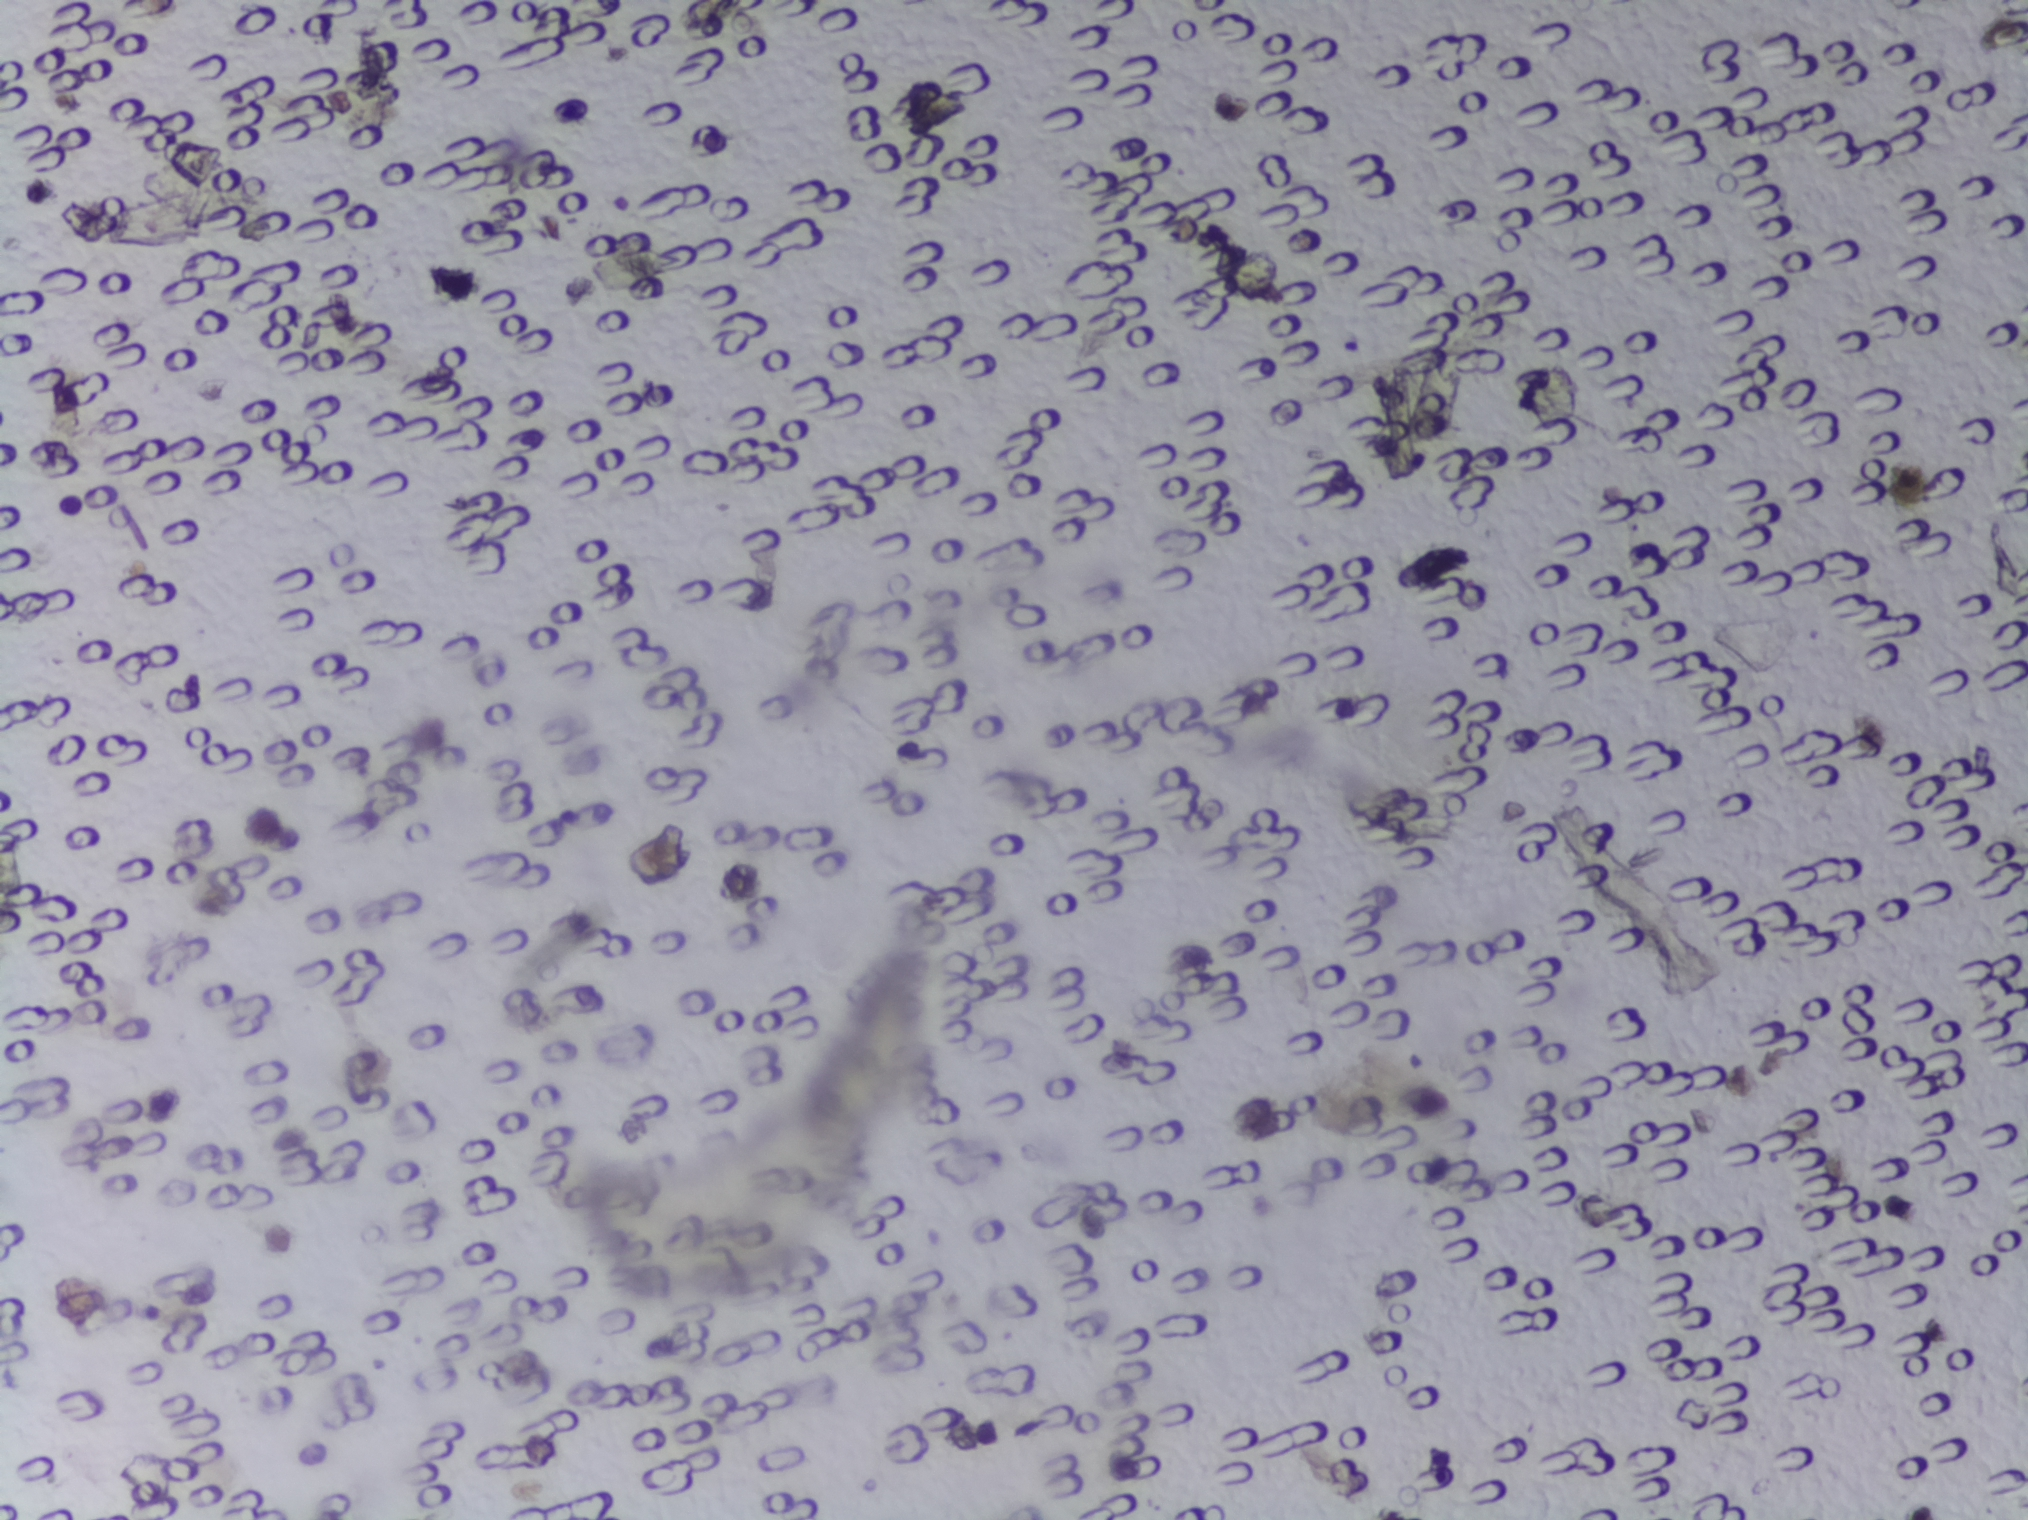
One field of view of a urine filter membrane, 4× objective, 2028 × 1520 pixels.
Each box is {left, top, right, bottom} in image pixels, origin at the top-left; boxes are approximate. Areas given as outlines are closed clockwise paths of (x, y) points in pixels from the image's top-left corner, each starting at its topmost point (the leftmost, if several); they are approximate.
No area of this image was outlined as a Schistosoma egg.